One field of view of a urine filter membrane, 4× objective, 2028 × 1520 pixels.
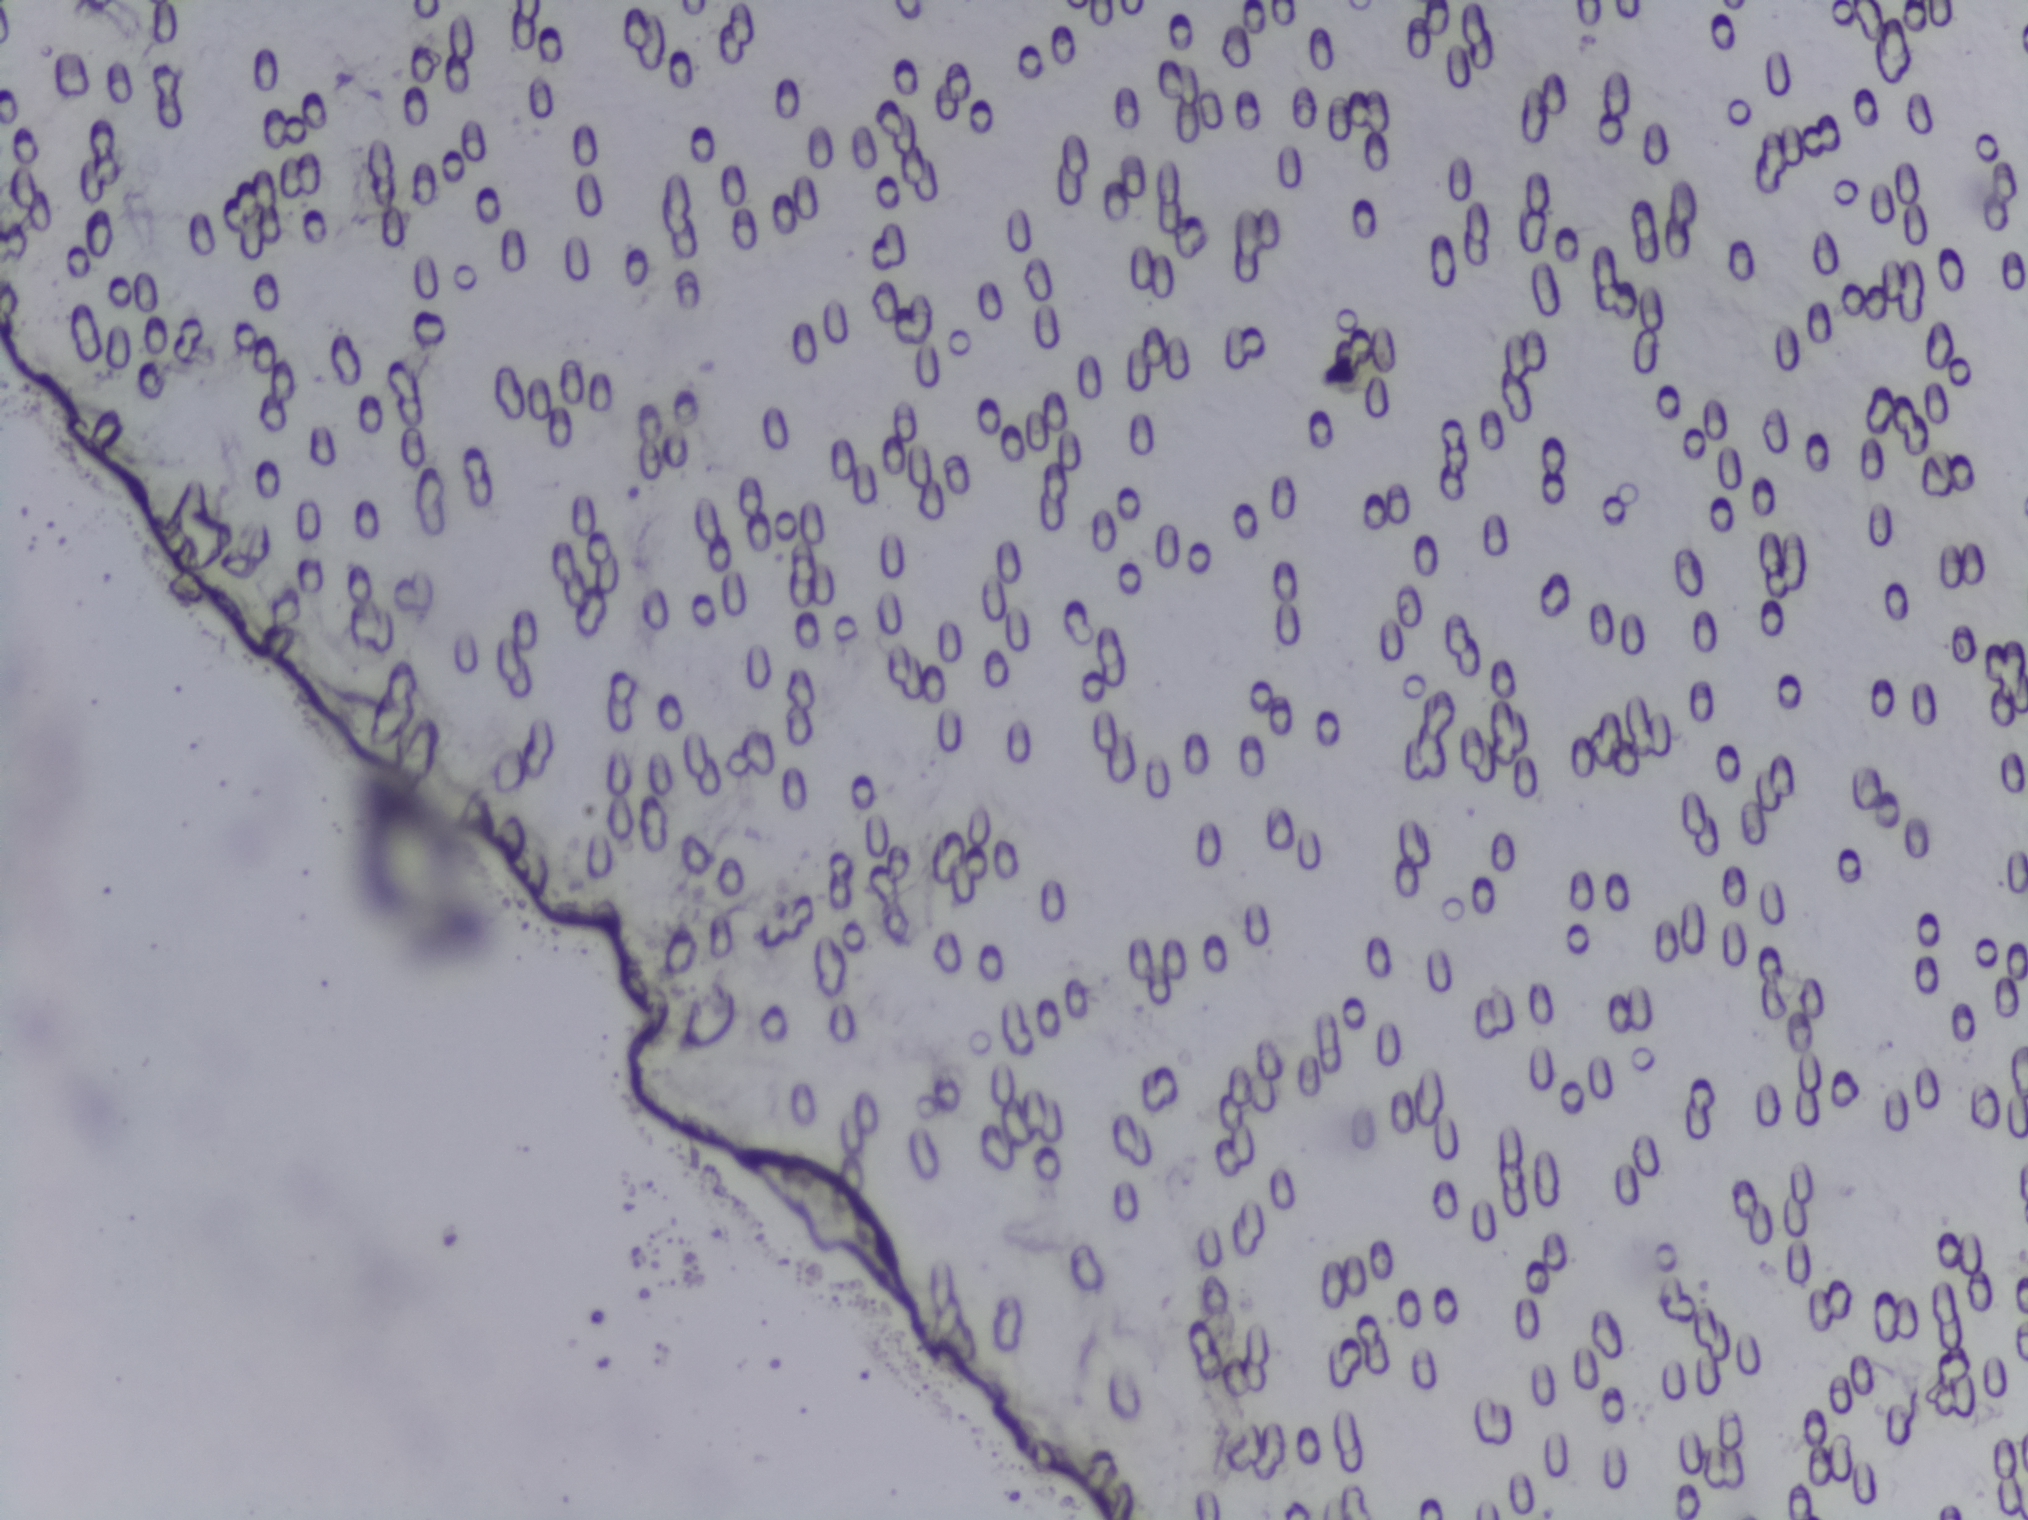
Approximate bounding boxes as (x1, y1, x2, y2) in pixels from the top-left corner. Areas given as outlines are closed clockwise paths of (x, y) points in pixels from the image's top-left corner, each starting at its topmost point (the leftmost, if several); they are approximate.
Schistosoma eggs: none outlined.